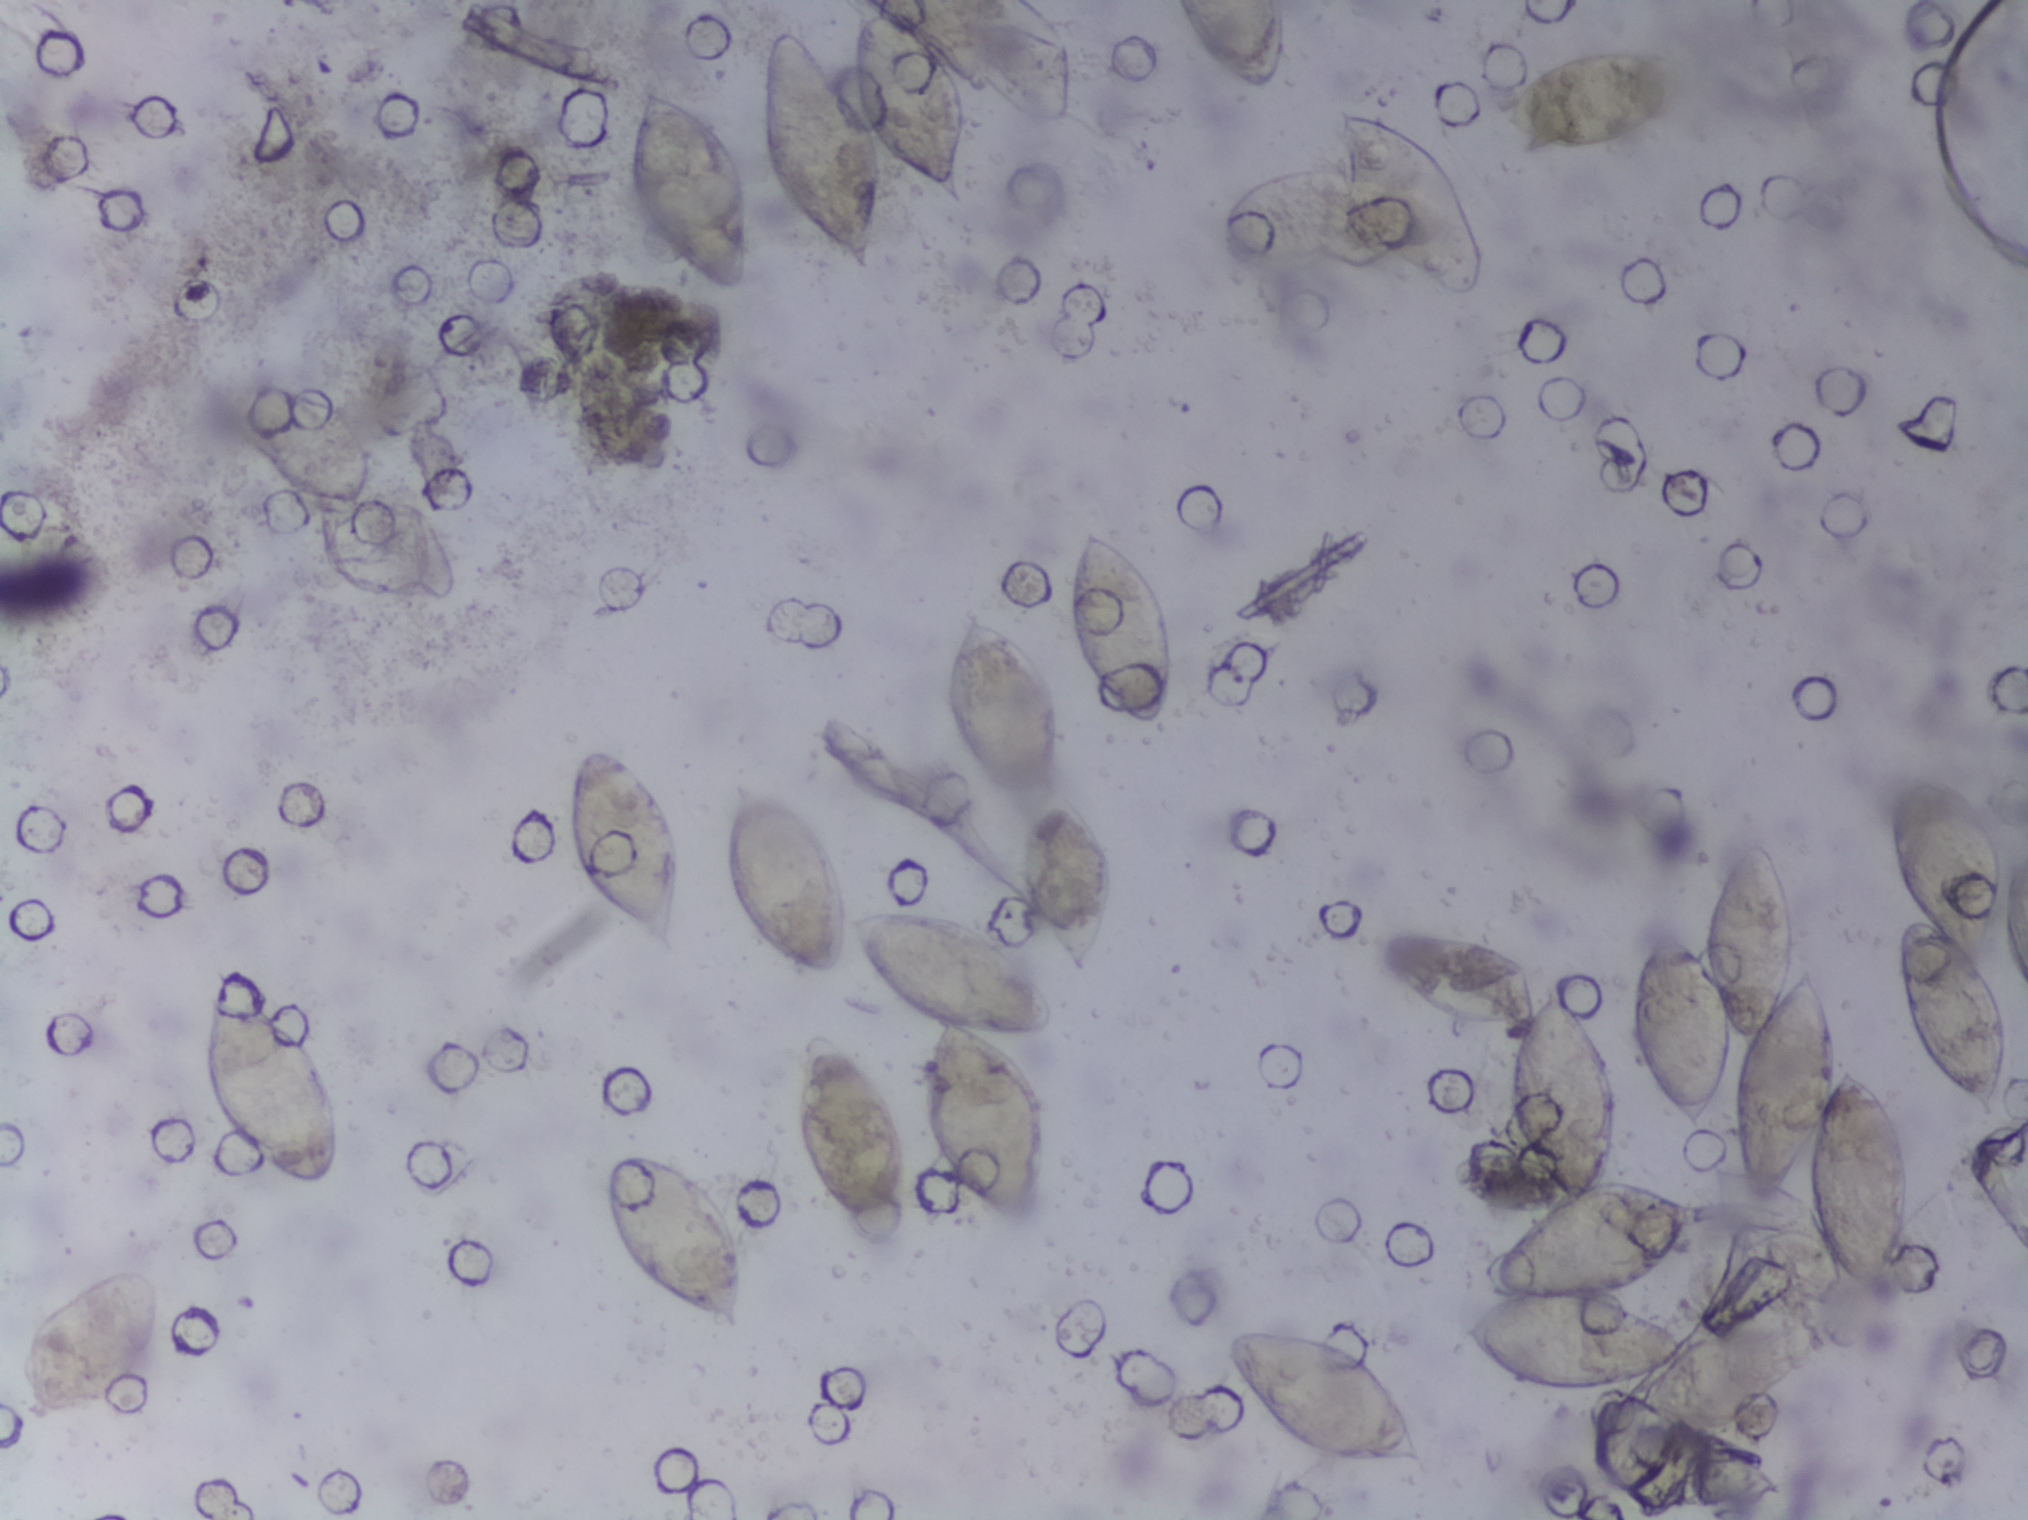
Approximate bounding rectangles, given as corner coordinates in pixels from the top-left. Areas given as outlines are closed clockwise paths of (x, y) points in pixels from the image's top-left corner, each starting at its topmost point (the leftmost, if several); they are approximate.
Findings: 18 areas outlined as Schistosoma eggs. Locations: box (x1=21, y1=1259, x2=168, y2=1423); box (x1=203, y1=961, x2=344, y2=1198); box (x1=561, y1=739, x2=684, y2=964); box (x1=599, y1=1147, x2=752, y2=1336); box (x1=621, y1=74, x2=757, y2=303); outline (738, 775), (811, 816), (842, 860), (855, 908), (969, 906), (1031, 951), (1042, 967), (1066, 1029), (1042, 1043), (1009, 1044), (1037, 1076), (1050, 1128), (1046, 1218), (1035, 1232), (983, 1229), (927, 1161), (919, 1098), (931, 1029), (905, 1013), (854, 957), (844, 980), (811, 984), (771, 962), (744, 927), (733, 910), (727, 863), (727, 794) (eggs clustered together); box (x1=760, y1=6, x2=973, y2=281); box (x1=791, y1=1028, x2=910, y2=1245); box (x1=940, y1=0, x2=1075, y2=126) (reaching the top edge of the frame); outline (971, 602), (1014, 622), (1046, 650), (1070, 723), (1061, 779), (1084, 794), (1122, 852), (1118, 908), (1088, 983), (1074, 981), (1056, 962), (1033, 924), (1019, 886), (1017, 815), (975, 785), (943, 720), (941, 670), (955, 620); box (x1=1063, y1=522, x2=1186, y2=739); box (x1=1175, y1=0, x2=1288, y2=94) (reaching the top edge of the frame); box (x1=1217, y1=1317, x2=1434, y2=1470); box (x1=1331, y1=105, x2=1488, y2=295); outline (1389, 930), (1469, 935), (1517, 962), (1537, 998), (1545, 983), (1571, 993), (1597, 1024), (1615, 1080), (1619, 1129), (1606, 1175), (1639, 1176), (1704, 1195), (1706, 1216), (1699, 1226), (1646, 1286), (1629, 1294), (1692, 1329), (1692, 1352), (1665, 1374), (1623, 1388), (1543, 1395), (1505, 1381), (1446, 1338), (1453, 1319), (1496, 1297), (1487, 1286), (1487, 1260), (1551, 1187), (1513, 1134), (1509, 1048), (1517, 1027), (1456, 1022), (1393, 988), (1365, 957), (1366, 940) (eggs clustered together); box (x1=1502, y1=53, x2=1689, y2=155); outline (1751, 833), (1772, 847), (1783, 874), (1793, 914), (1791, 975), (1812, 966), (1822, 978), (1840, 1020), (1842, 1062), (1884, 1073), (1910, 1148), (1912, 1195), (1899, 1276), (1890, 1292), (1874, 1298), (1855, 1297), (1831, 1271), (1808, 1212), (1808, 1161), (1783, 1200), (1755, 1208), (1738, 1180), (1727, 1084), (1702, 1134), (1691, 1134), (1660, 1109), (1627, 1050), (1630, 982), (1653, 929), (1671, 925), (1702, 951), (1708, 889) (eggs clustered together); box (x1=1883, y1=770, x2=2010, y2=1124). A single outlined area may contain several eggs.
One field of view of a urine filter membrane, 4× objective, 2028 × 1520 pixels.